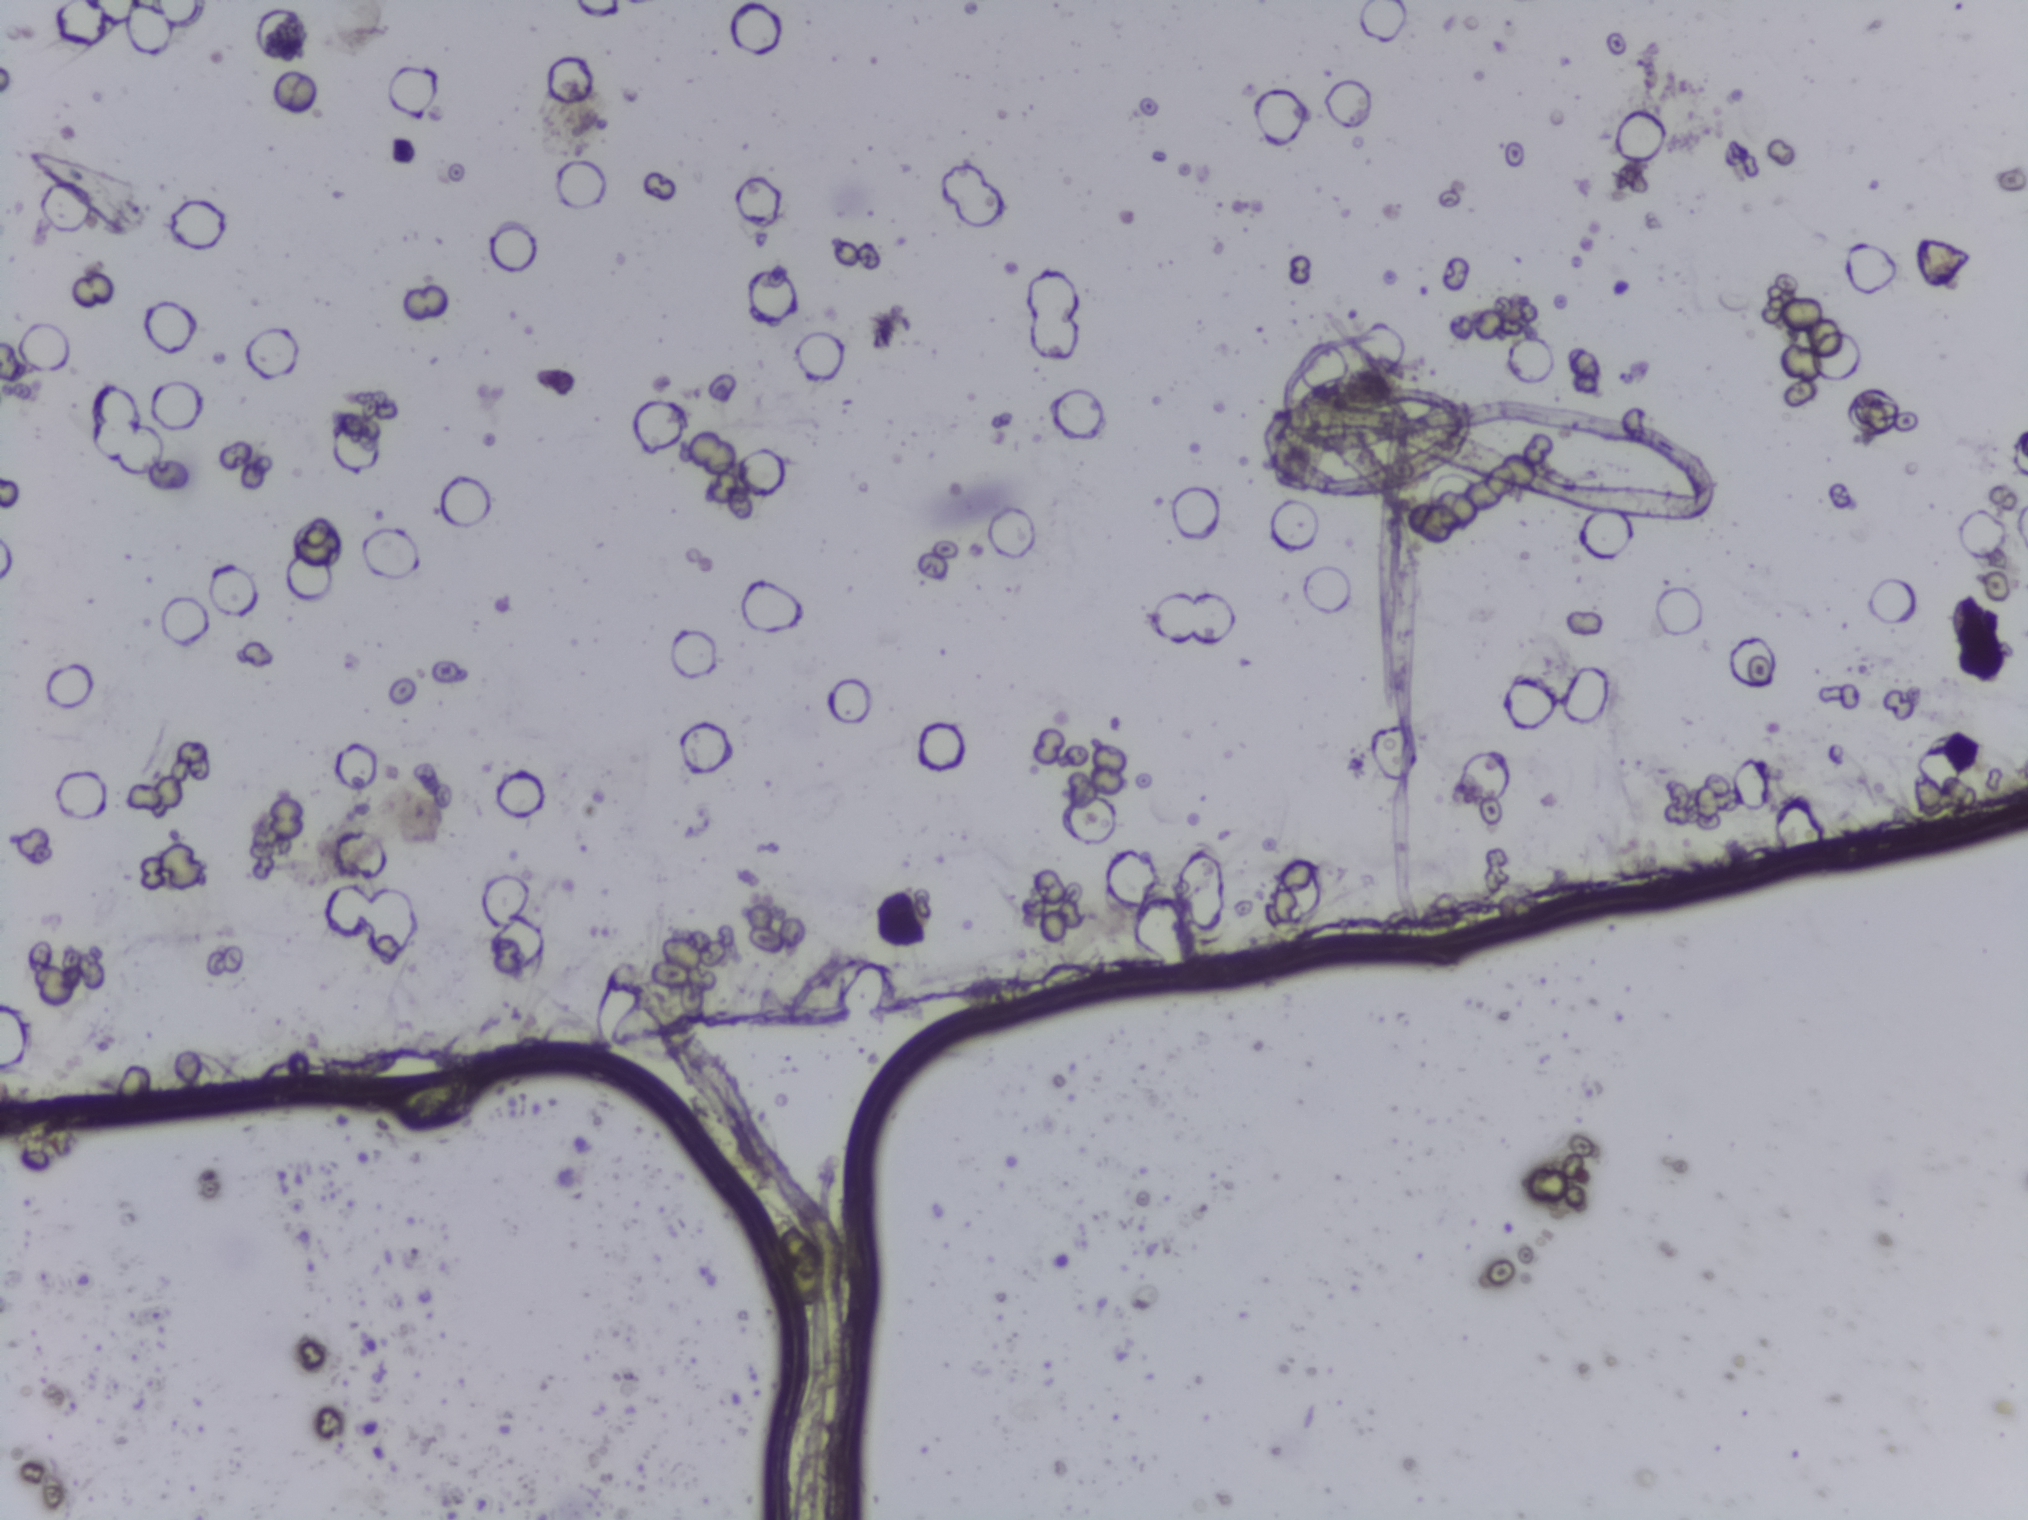
Photograph from an automated digital microscope: urine filter membrane, 4× objective.
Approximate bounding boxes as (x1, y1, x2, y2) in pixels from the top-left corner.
No area of this image was outlined as a Schistosoma egg.